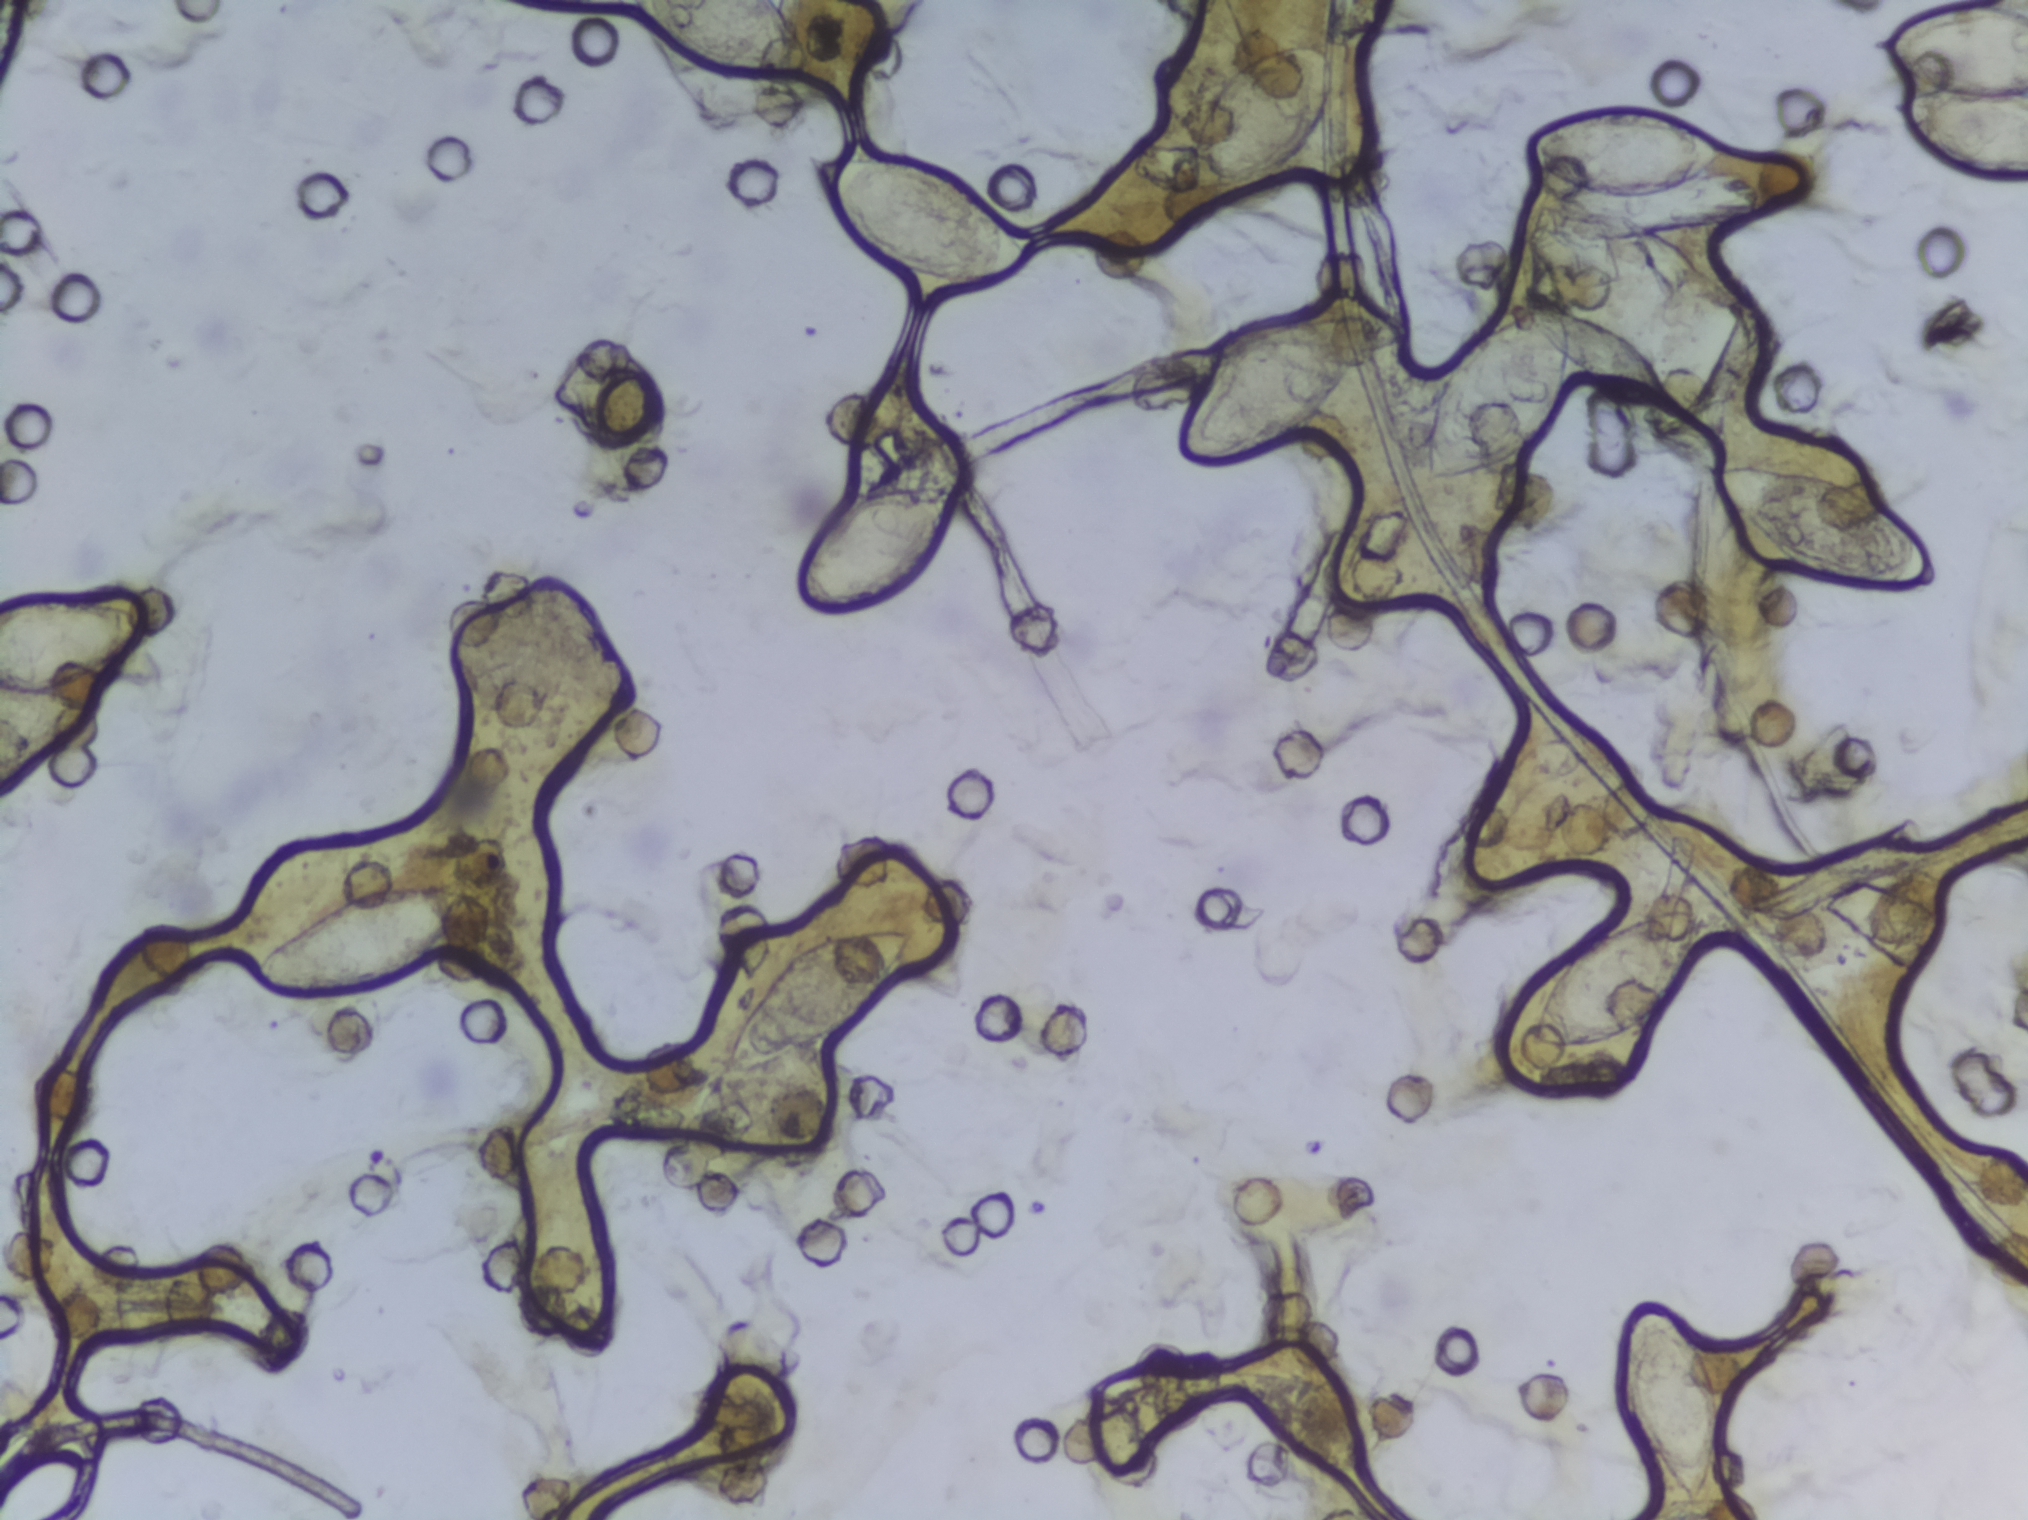
Urine filtration membrane under a 4× objective, photographed by an automated digital microscope.
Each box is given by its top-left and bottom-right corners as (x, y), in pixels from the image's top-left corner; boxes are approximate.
Areas outlined as Schistosoma eggs: top-left (0, 595), bottom-right (149, 804) (reaching the left edge of the frame); top-left (249, 885), bottom-right (465, 999); top-left (630, 0), bottom-right (809, 83) (reaching the top edge of the frame); top-left (720, 928), bottom-right (908, 1071); top-left (791, 483), bottom-right (954, 613); top-left (810, 152), bottom-right (1029, 293); top-left (1187, 42), bottom-right (1337, 194); top-left (1173, 311), bottom-right (1374, 470); top-left (1426, 304), bottom-right (1573, 482); top-left (1529, 903), bottom-right (1705, 1051); top-left (1527, 210), bottom-right (1708, 308); top-left (1525, 108), bottom-right (1726, 193); top-left (1619, 1304), bottom-right (1724, 1505); top-left (1701, 461), bottom-right (1940, 597); top-left (1874, 0), bottom-right (2027, 188) (reaching the top and right edges of the frame). A single outlined area may contain several eggs.